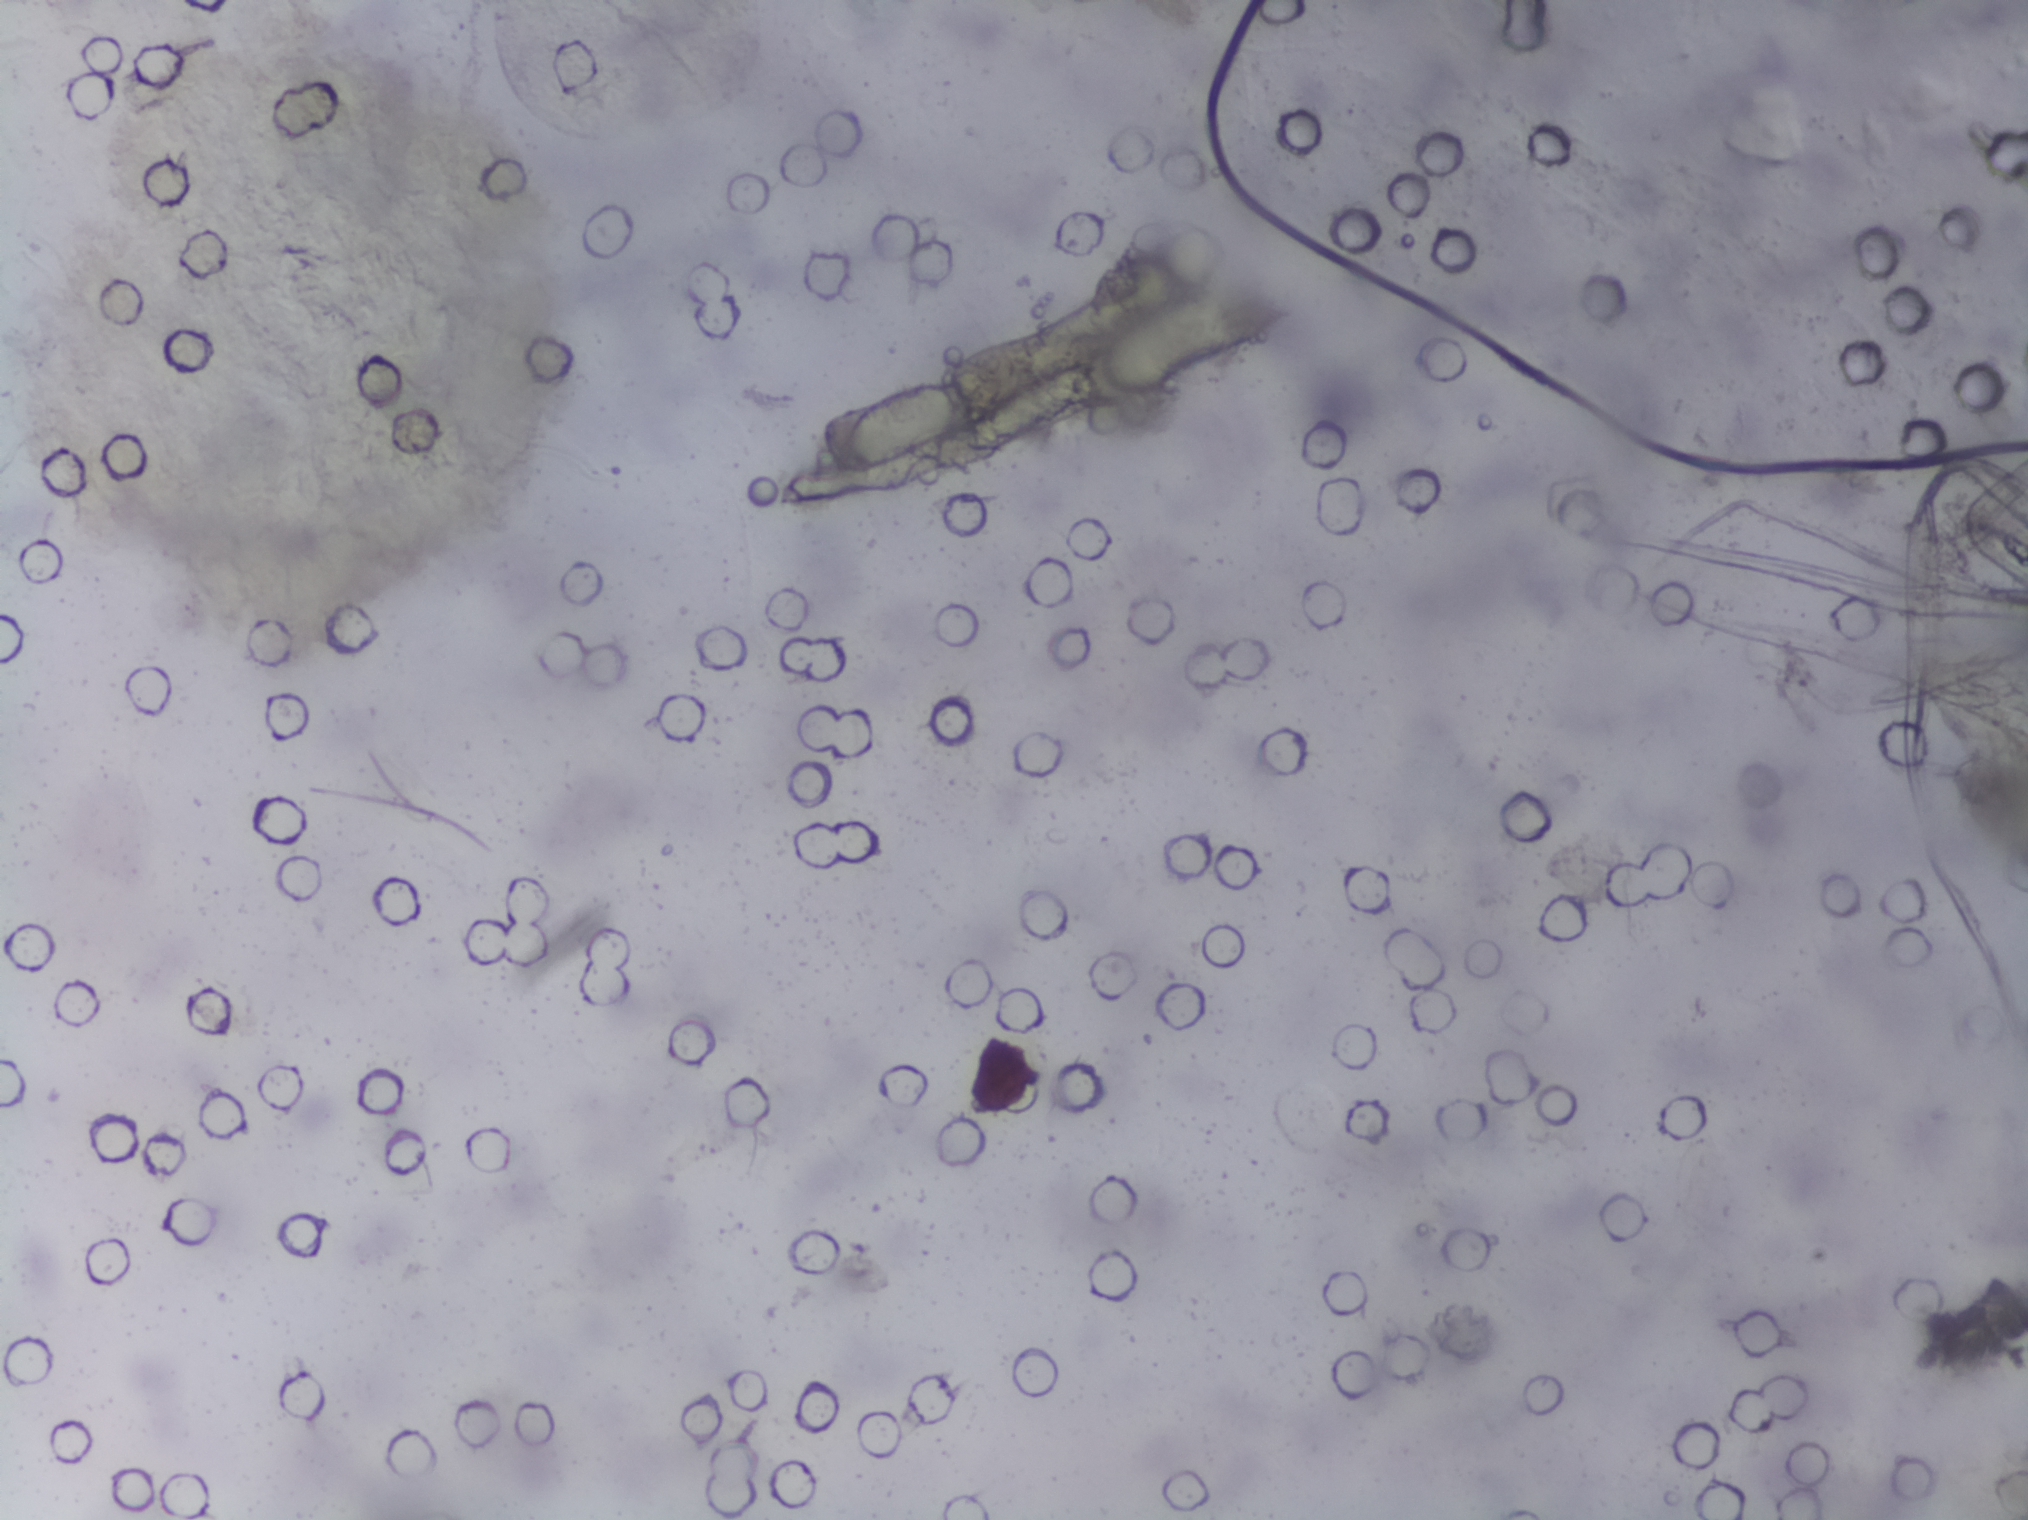
Urine filter membrane photographed through a 4× microscope objective.
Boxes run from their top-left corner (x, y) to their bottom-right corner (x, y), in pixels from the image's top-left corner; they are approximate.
No area of this image was outlined as a Schistosoma egg.